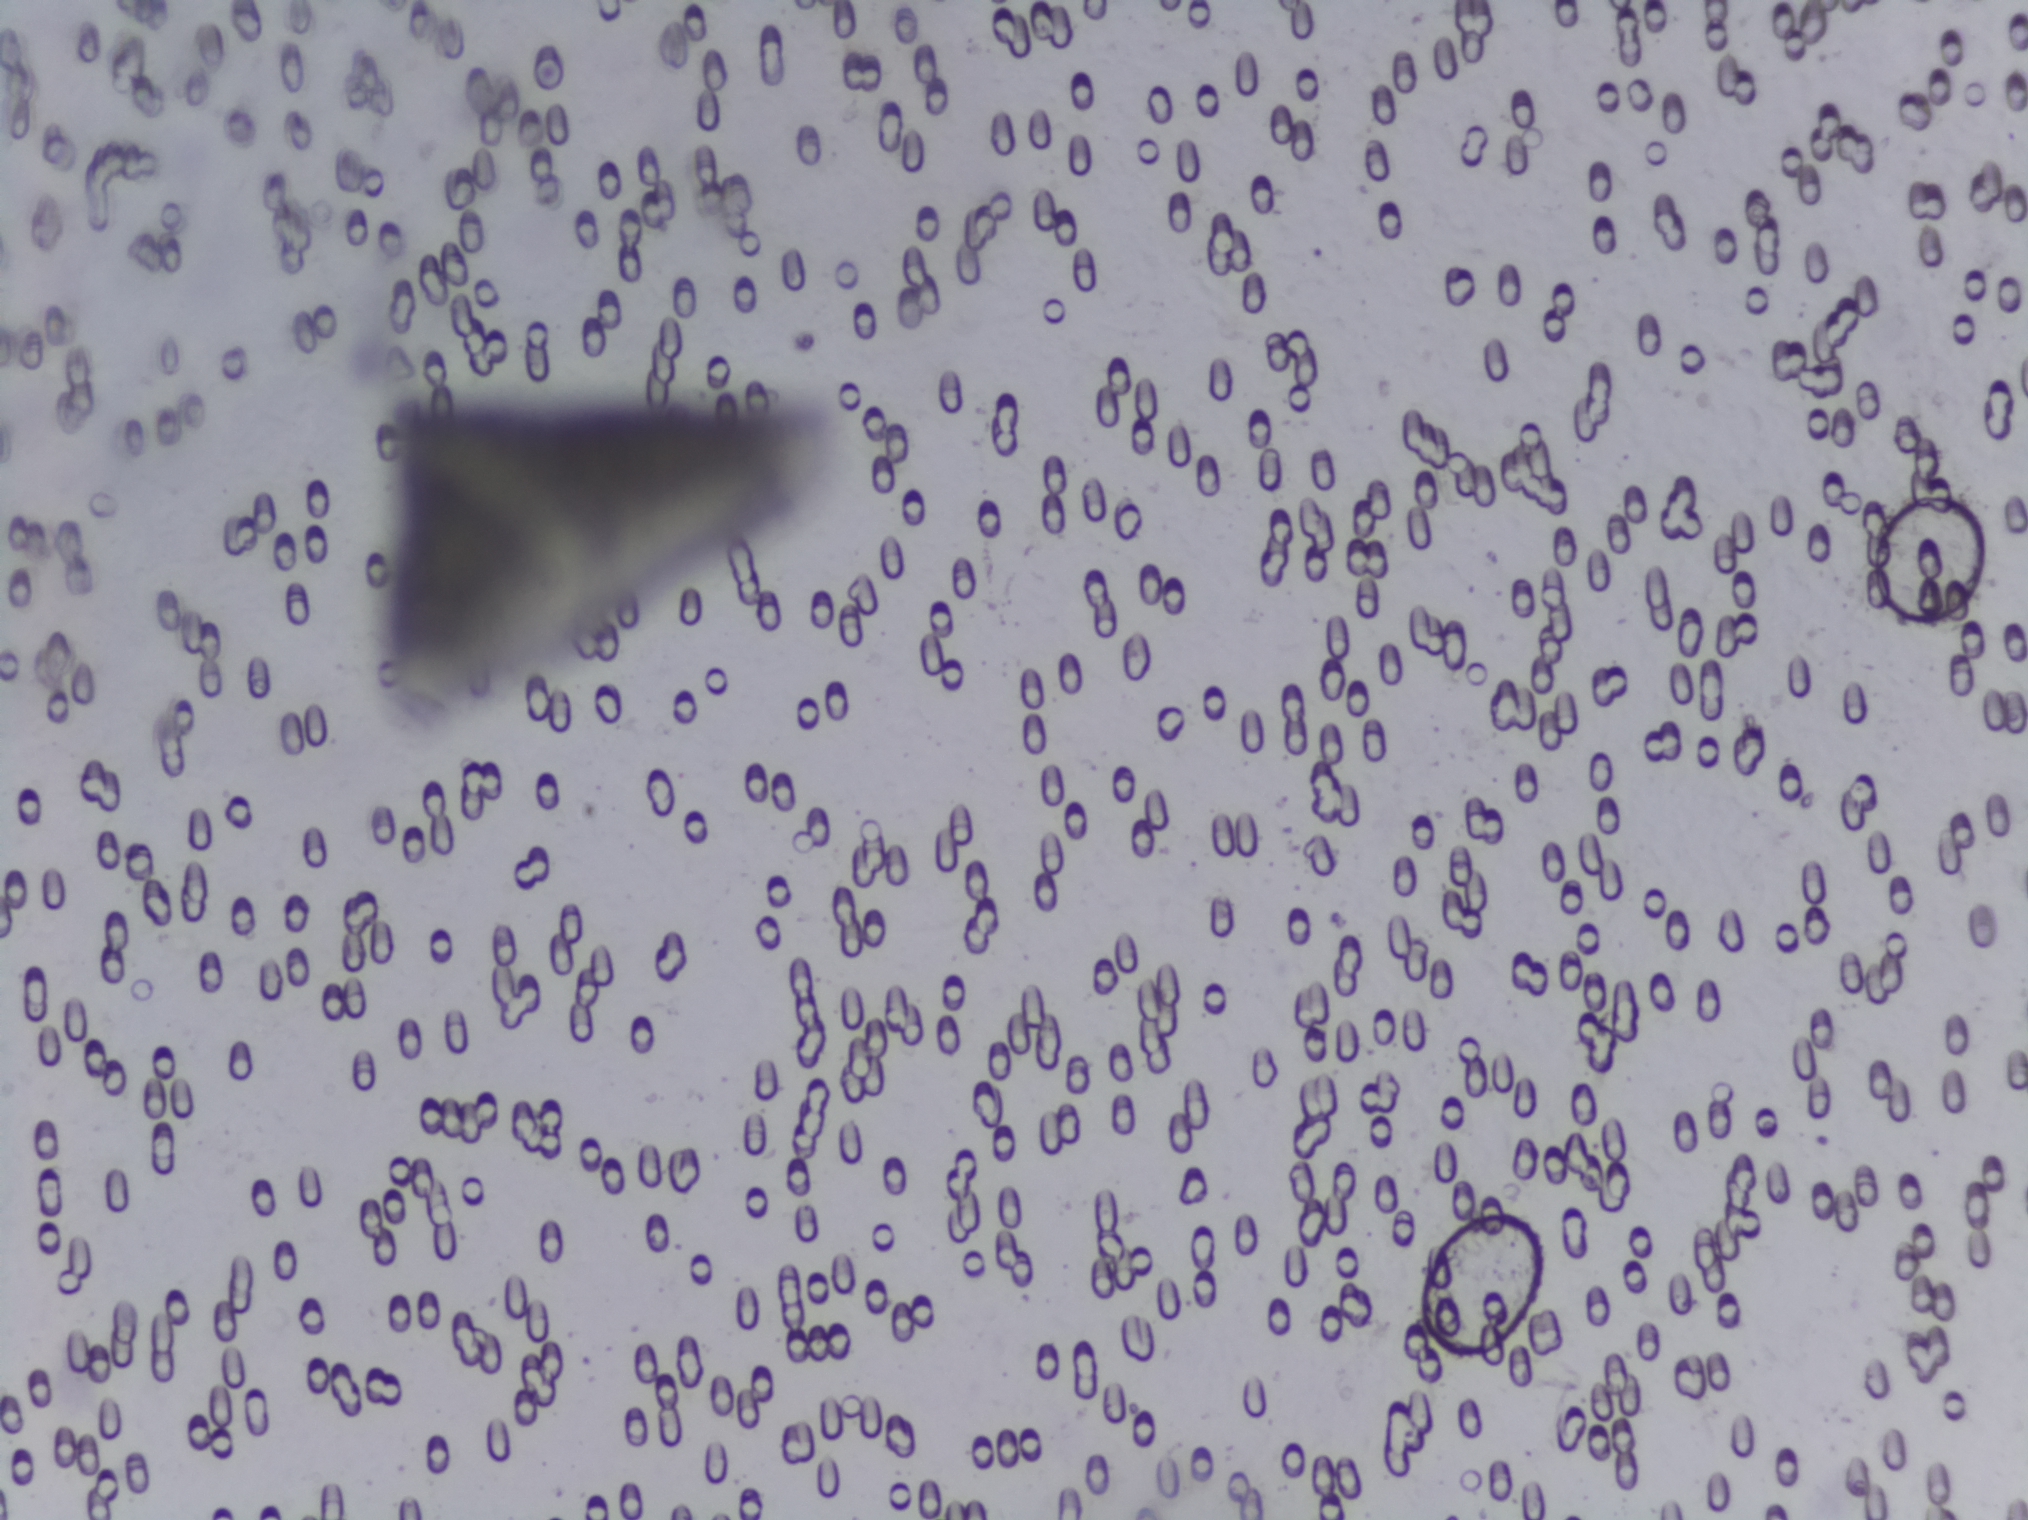
One field of view of a urine filter membrane, 4× objective, 2028 × 1520 pixels.
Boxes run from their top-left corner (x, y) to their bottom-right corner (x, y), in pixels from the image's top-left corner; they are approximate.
No area of this image was outlined as a Schistosoma egg.